Microscope photograph (4× objective) of a membrane that a urine sample was filtered through.
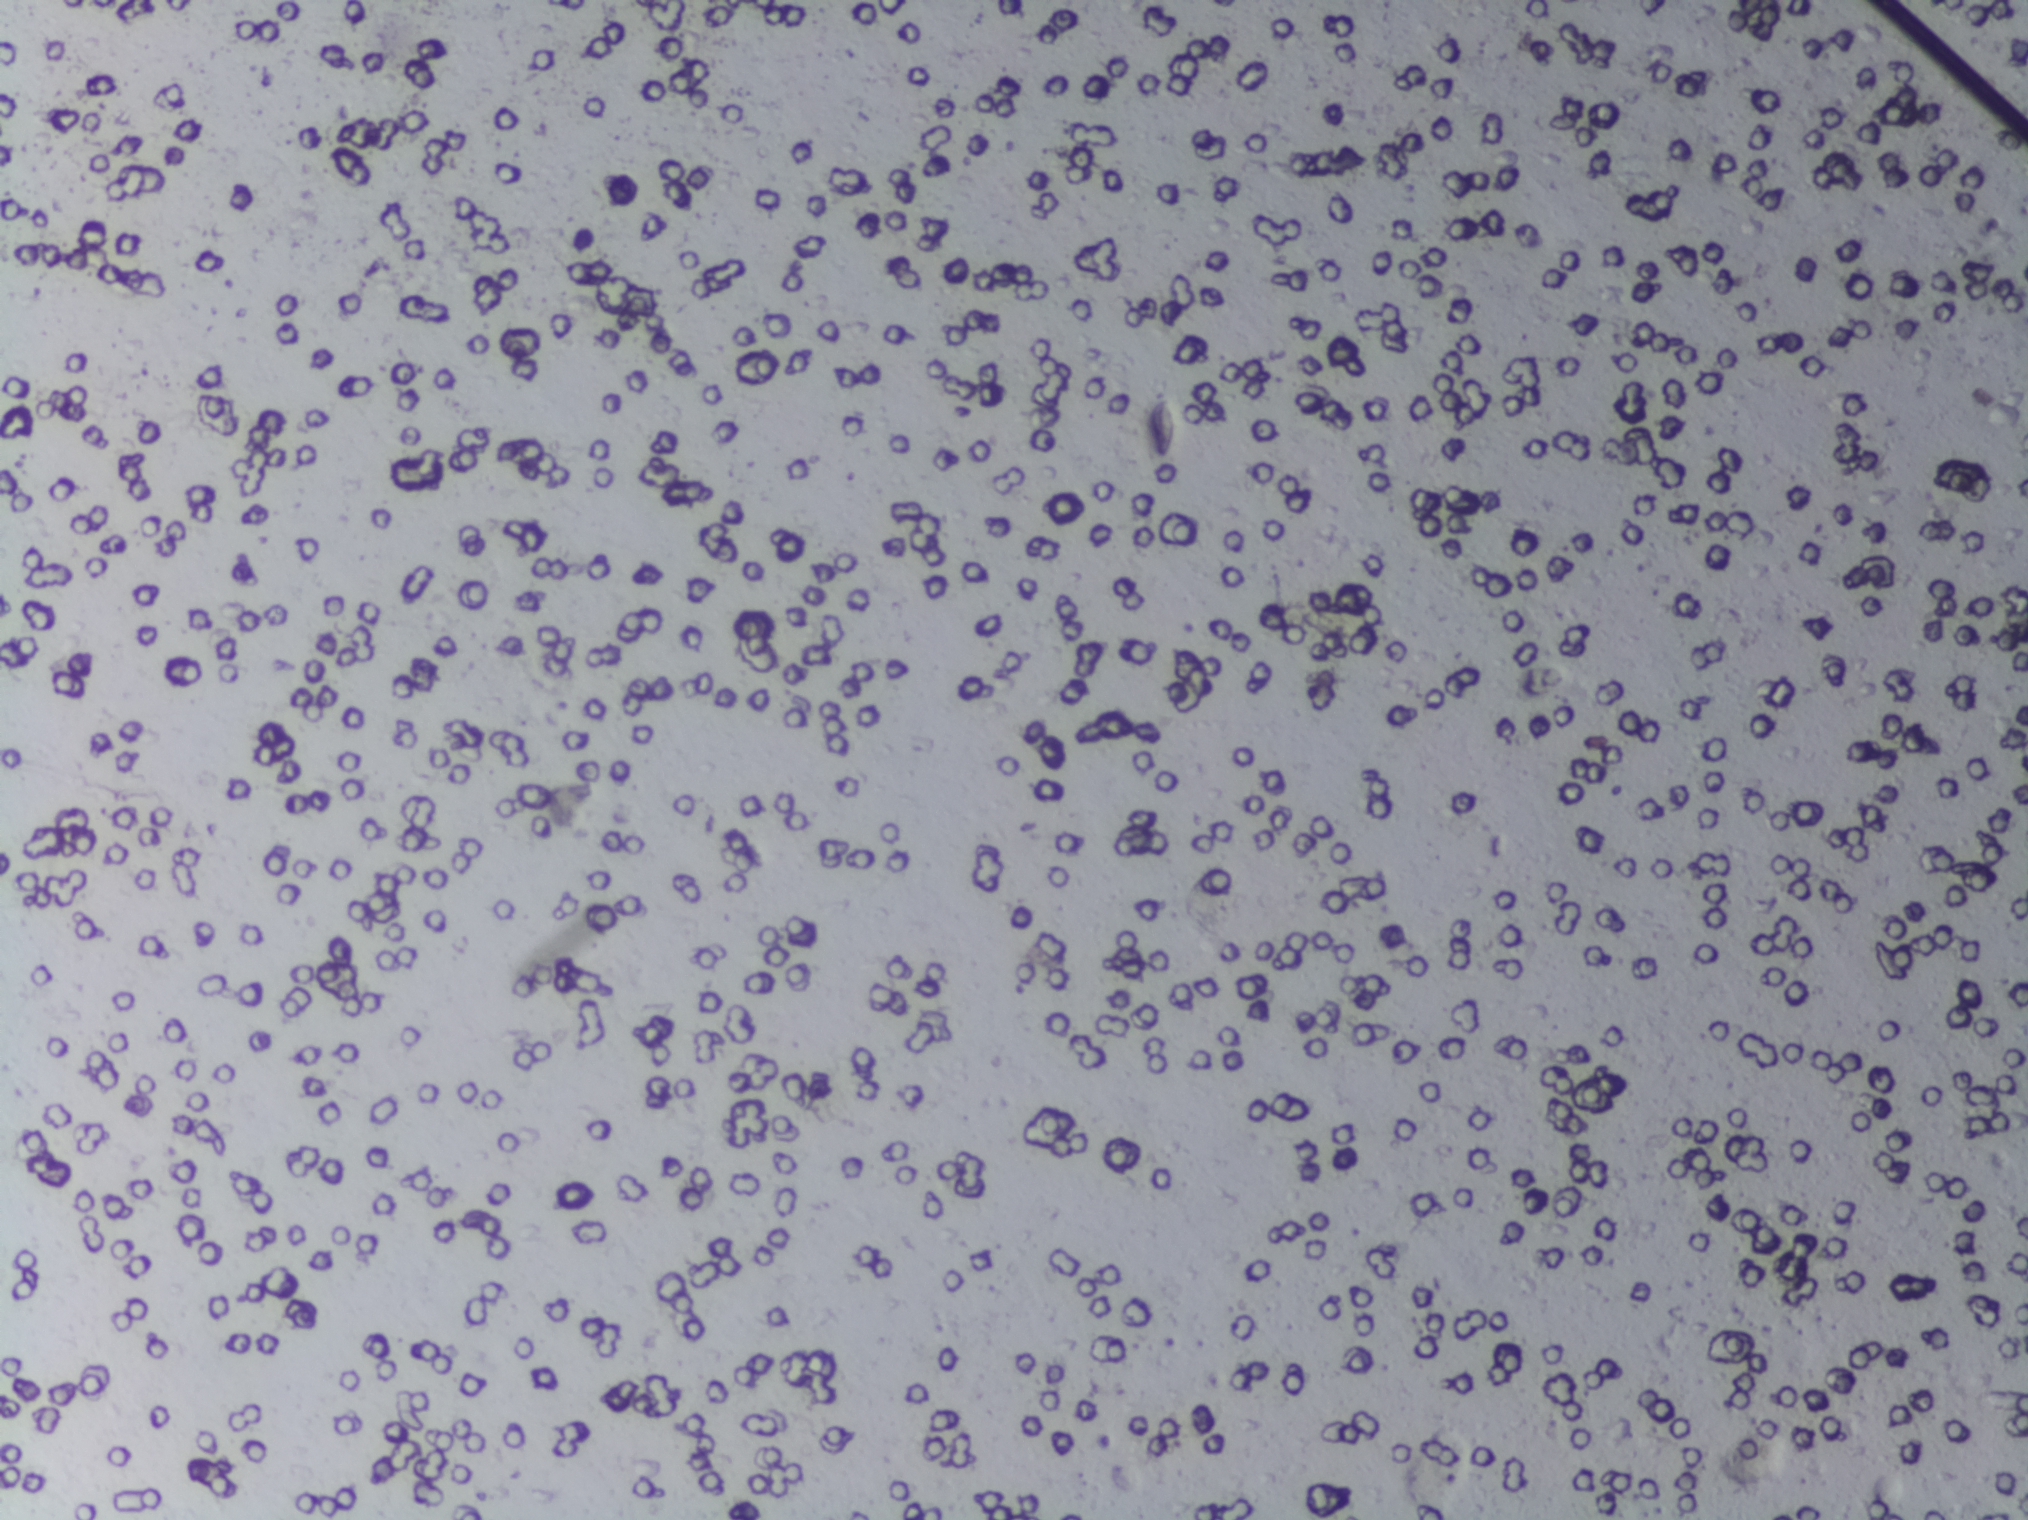
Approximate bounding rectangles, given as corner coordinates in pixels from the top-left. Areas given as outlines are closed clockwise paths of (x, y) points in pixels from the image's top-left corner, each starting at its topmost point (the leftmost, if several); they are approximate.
No Schistosoma egg is outlined in this image's expert annotation.